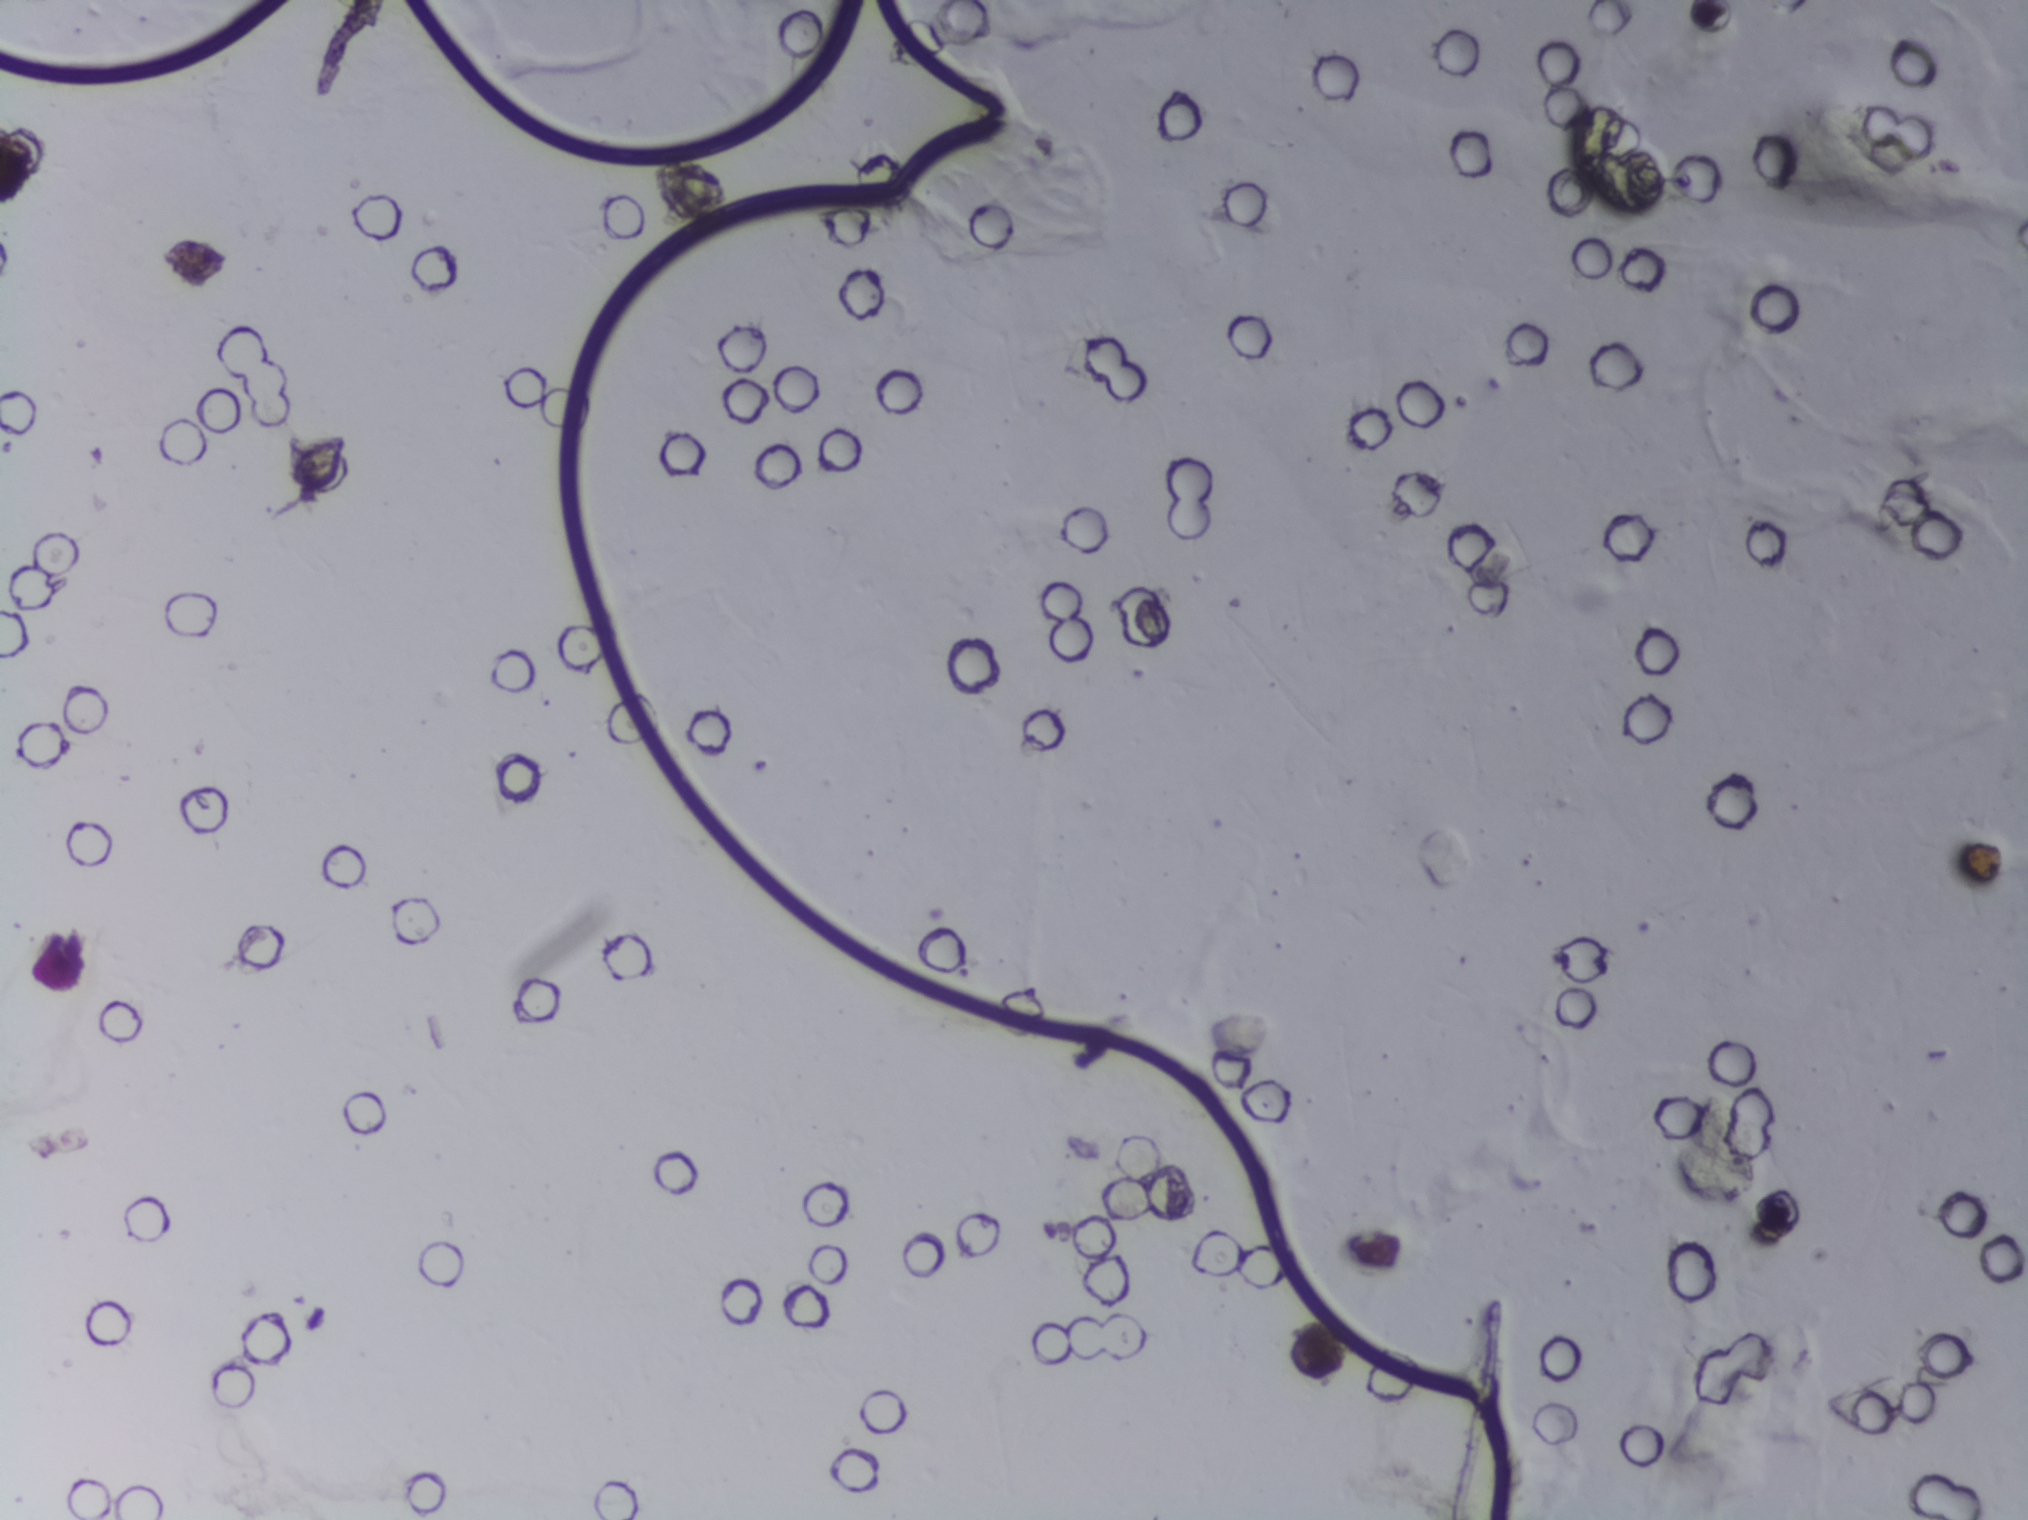
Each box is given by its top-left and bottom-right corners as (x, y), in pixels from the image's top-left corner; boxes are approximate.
The expert annotation outlines no Schistosoma egg in this image.
Urine filter membrane photographed through a 4× microscope objective. The field of view is about 1.5 mm × 1.1 mm.